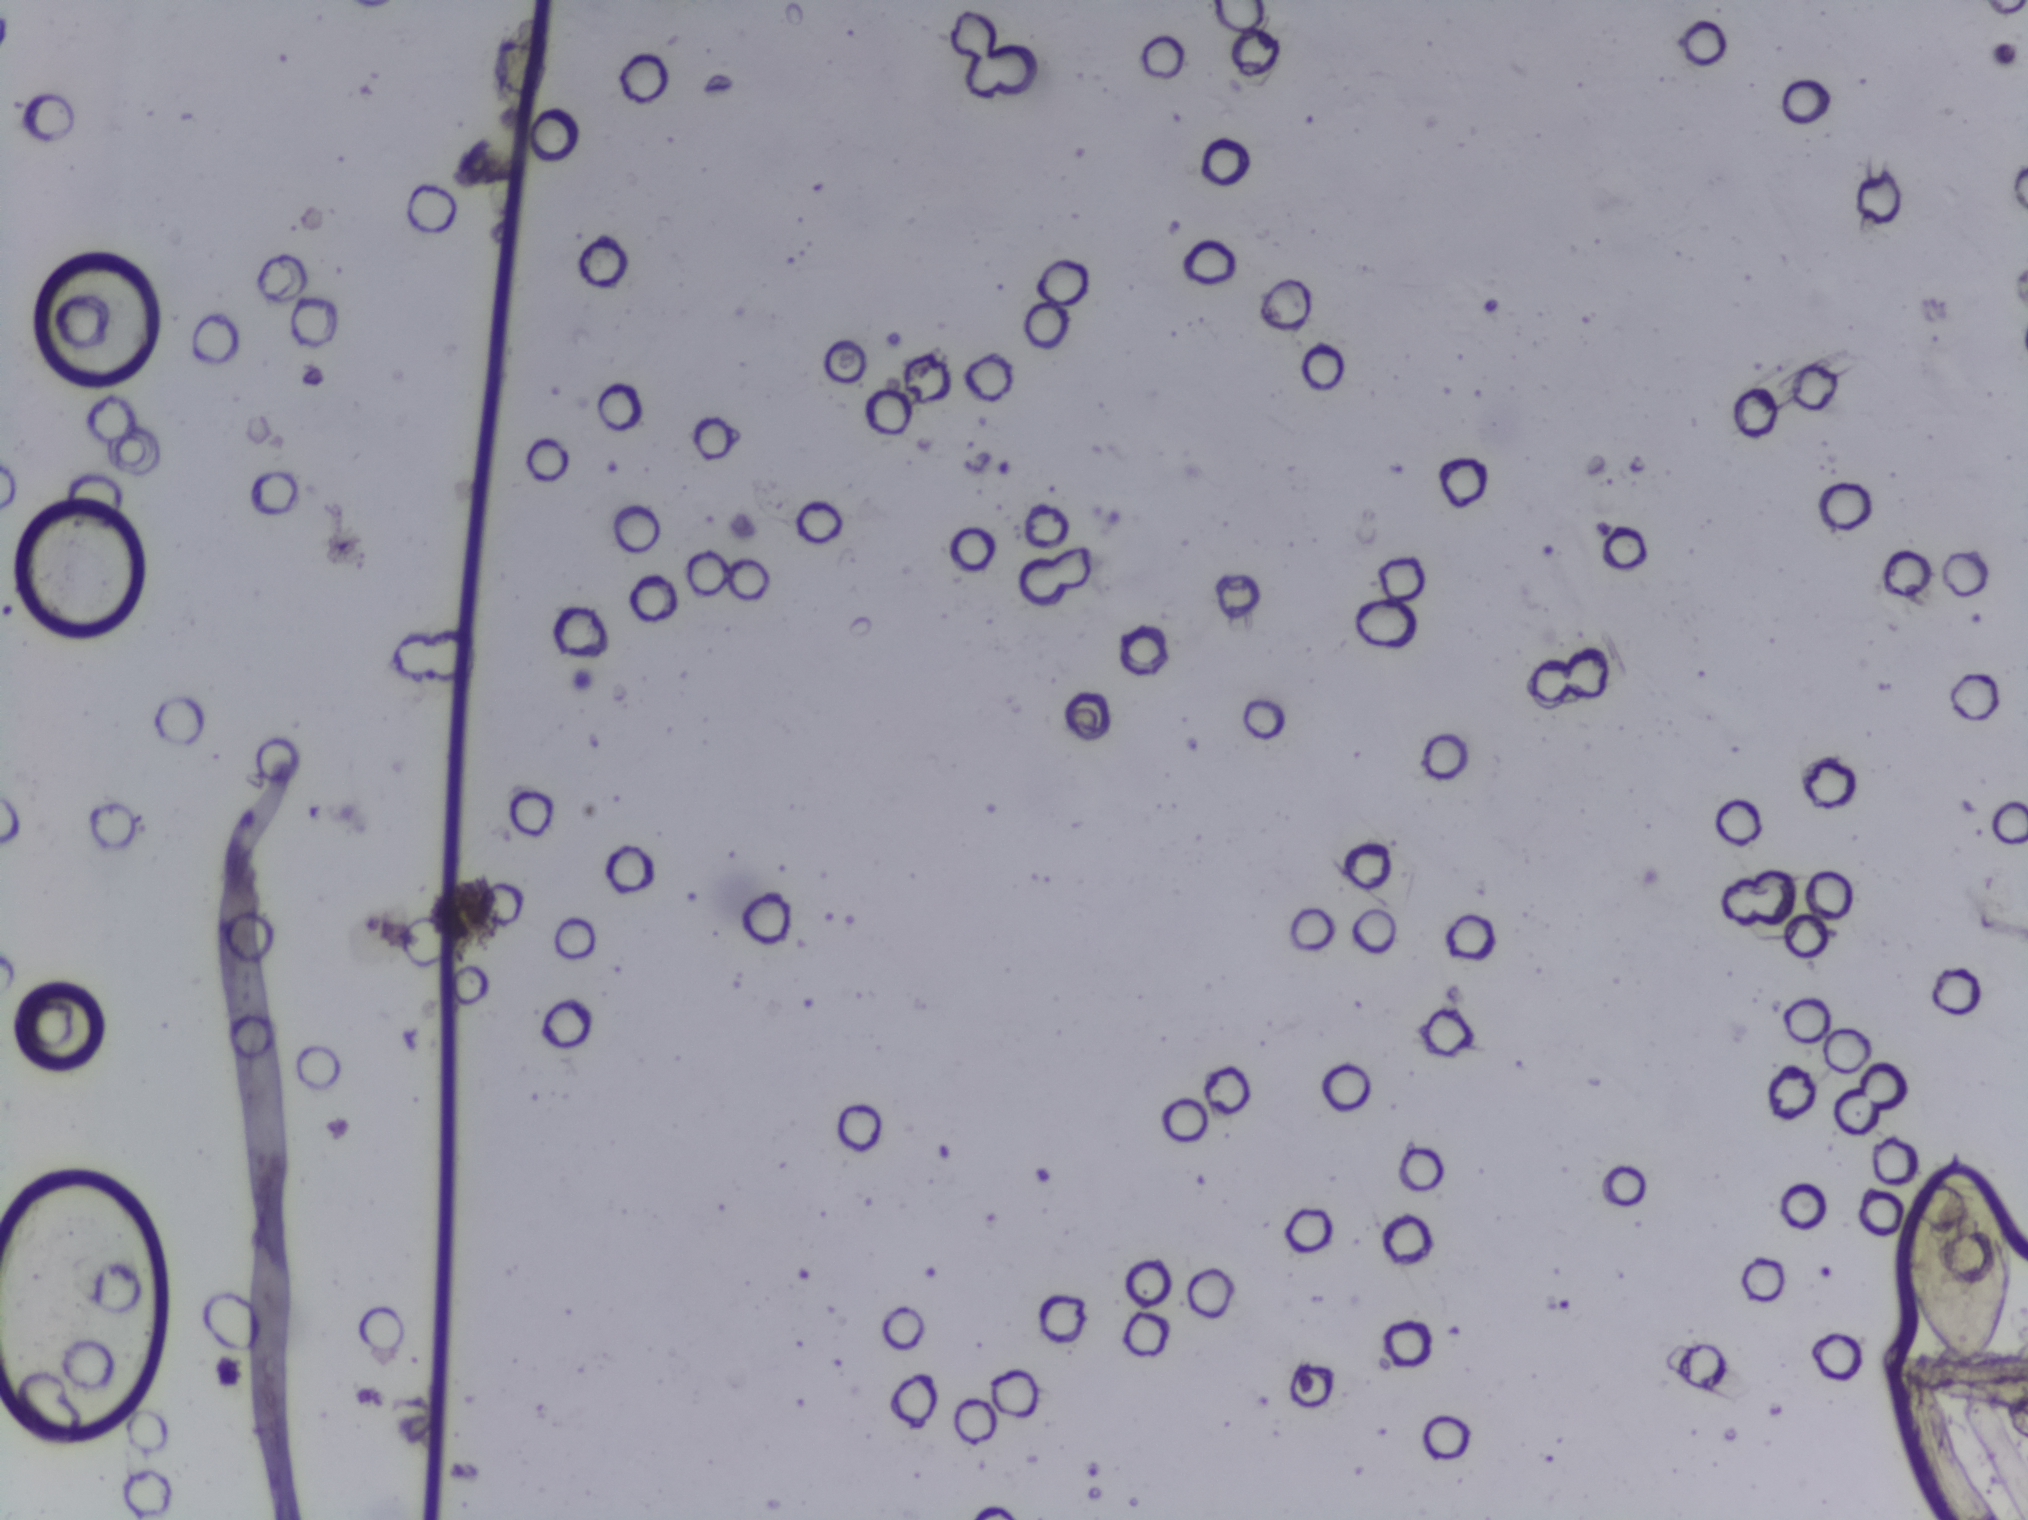
Photomicrograph of a urine filtration membrane, 4× objective.
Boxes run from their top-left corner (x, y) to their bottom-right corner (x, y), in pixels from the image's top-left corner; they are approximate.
Areas outlined as Schistosoma eggs: (1901, 1146) to (2015, 1372). About 0.6% of the image's pixels are marked (the marked pixels themselves, not the box around them). A single outlined area may contain several eggs.